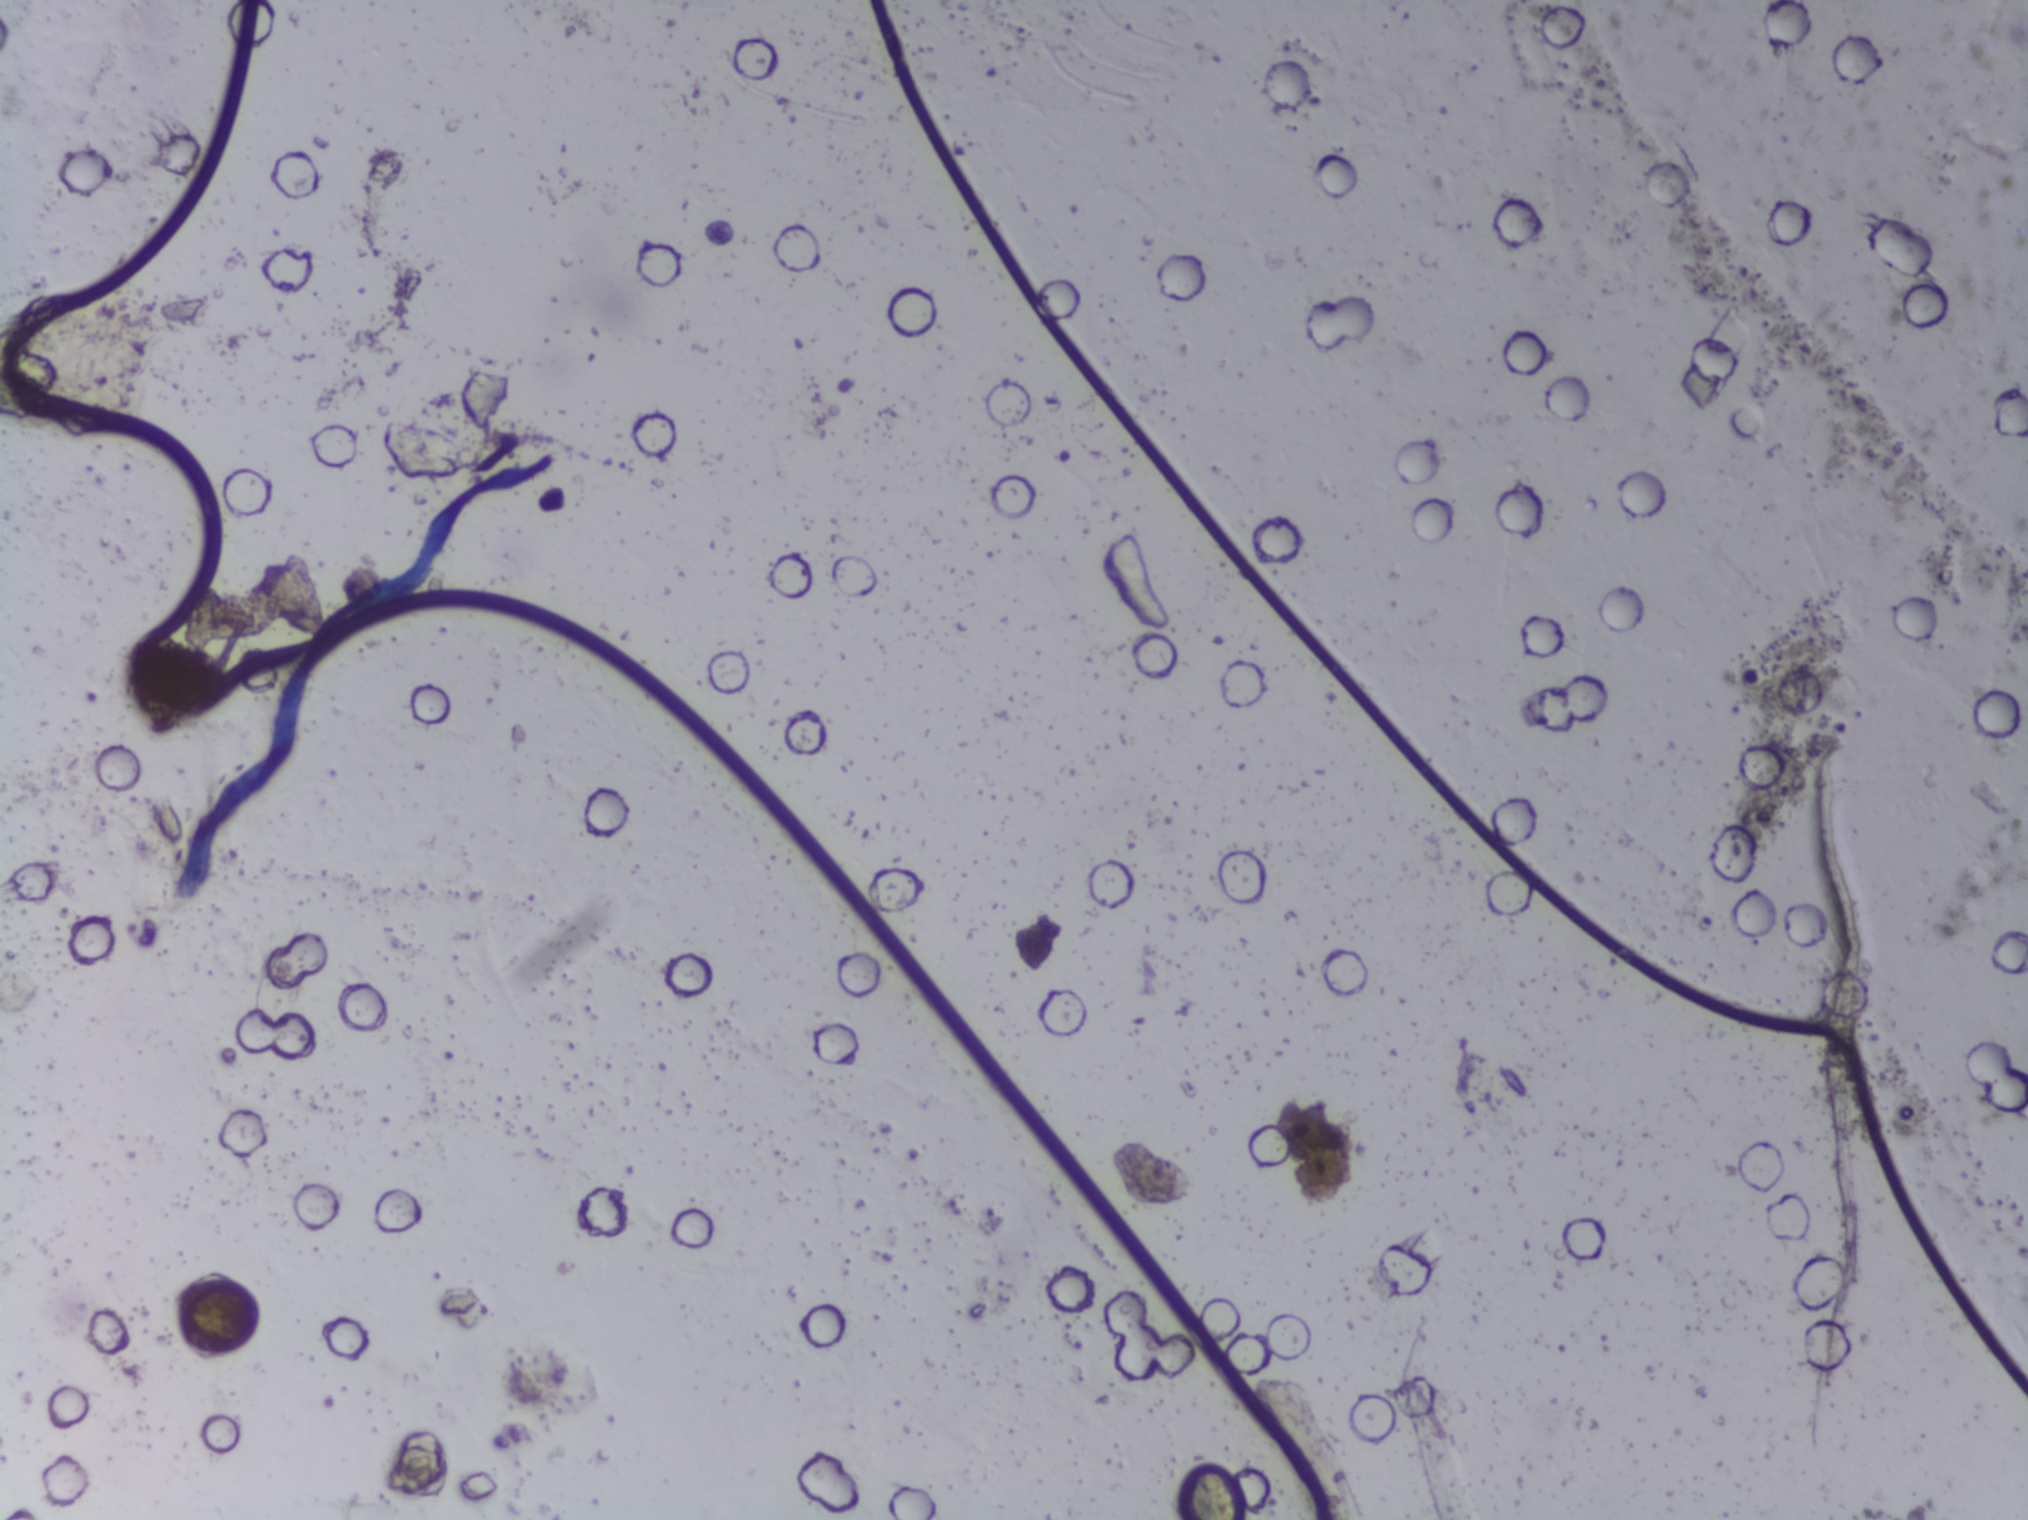
Urine filtration membrane under a 4× objective, photographed by an automated digital microscope.
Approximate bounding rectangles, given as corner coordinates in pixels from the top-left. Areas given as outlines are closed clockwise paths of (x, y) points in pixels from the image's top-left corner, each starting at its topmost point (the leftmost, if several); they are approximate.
The expert annotation marks no Schistosoma egg in this field of view.